Photomicrograph of a urine filtration membrane, 4× objective.
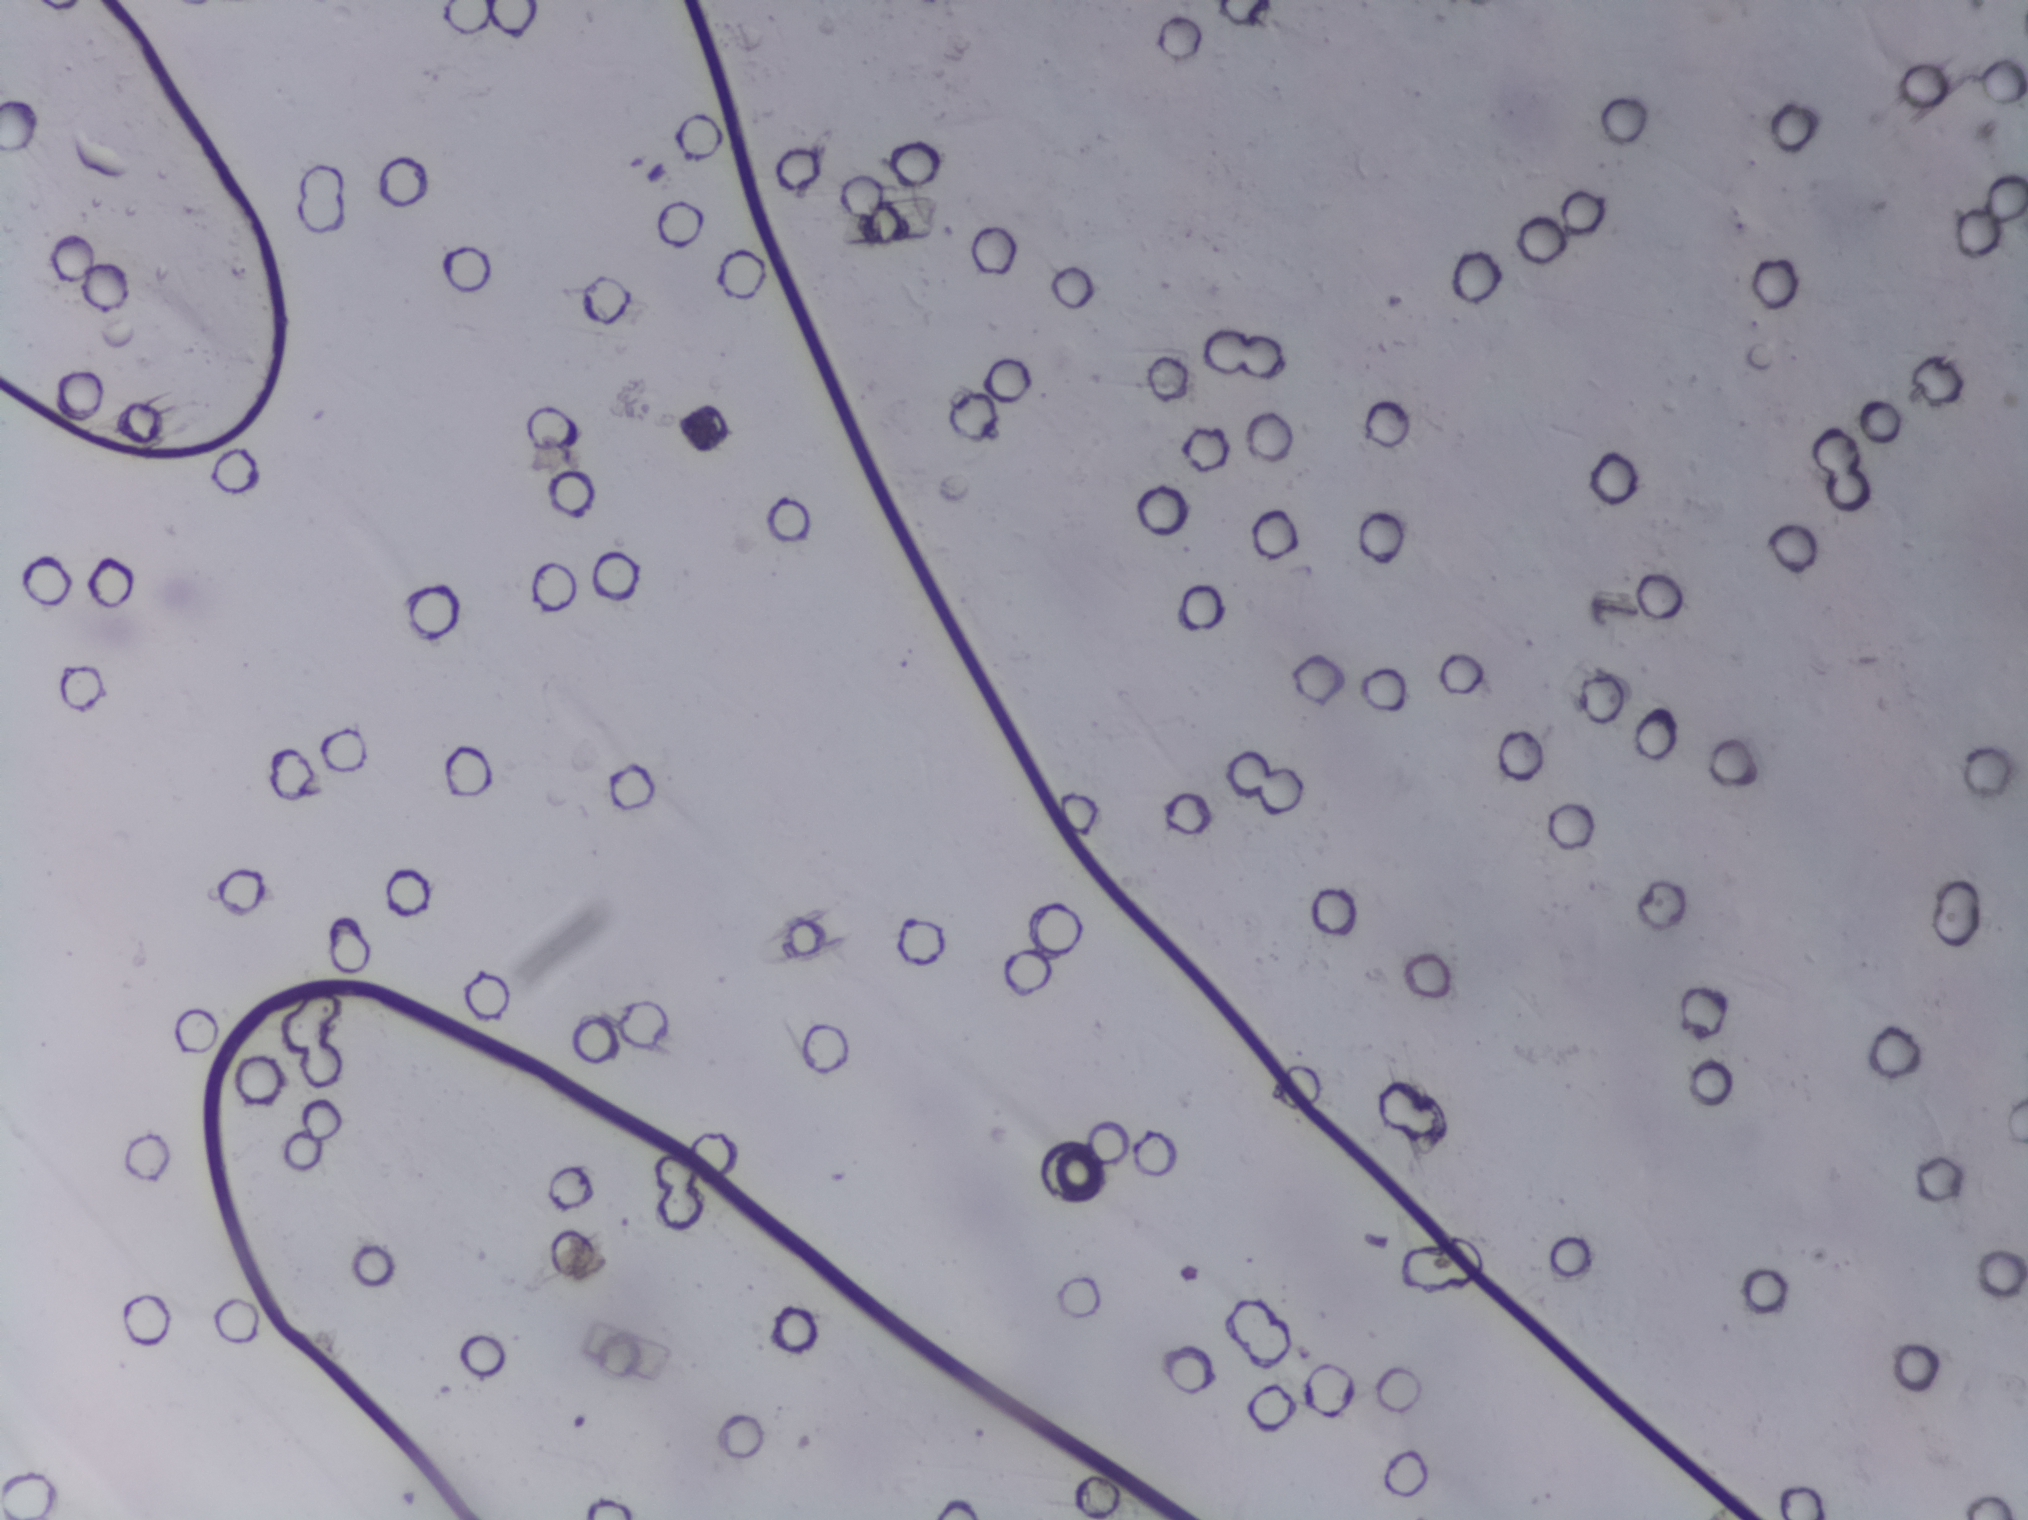
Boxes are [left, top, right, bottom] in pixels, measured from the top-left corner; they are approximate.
No area of this image was outlined as a Schistosoma egg.